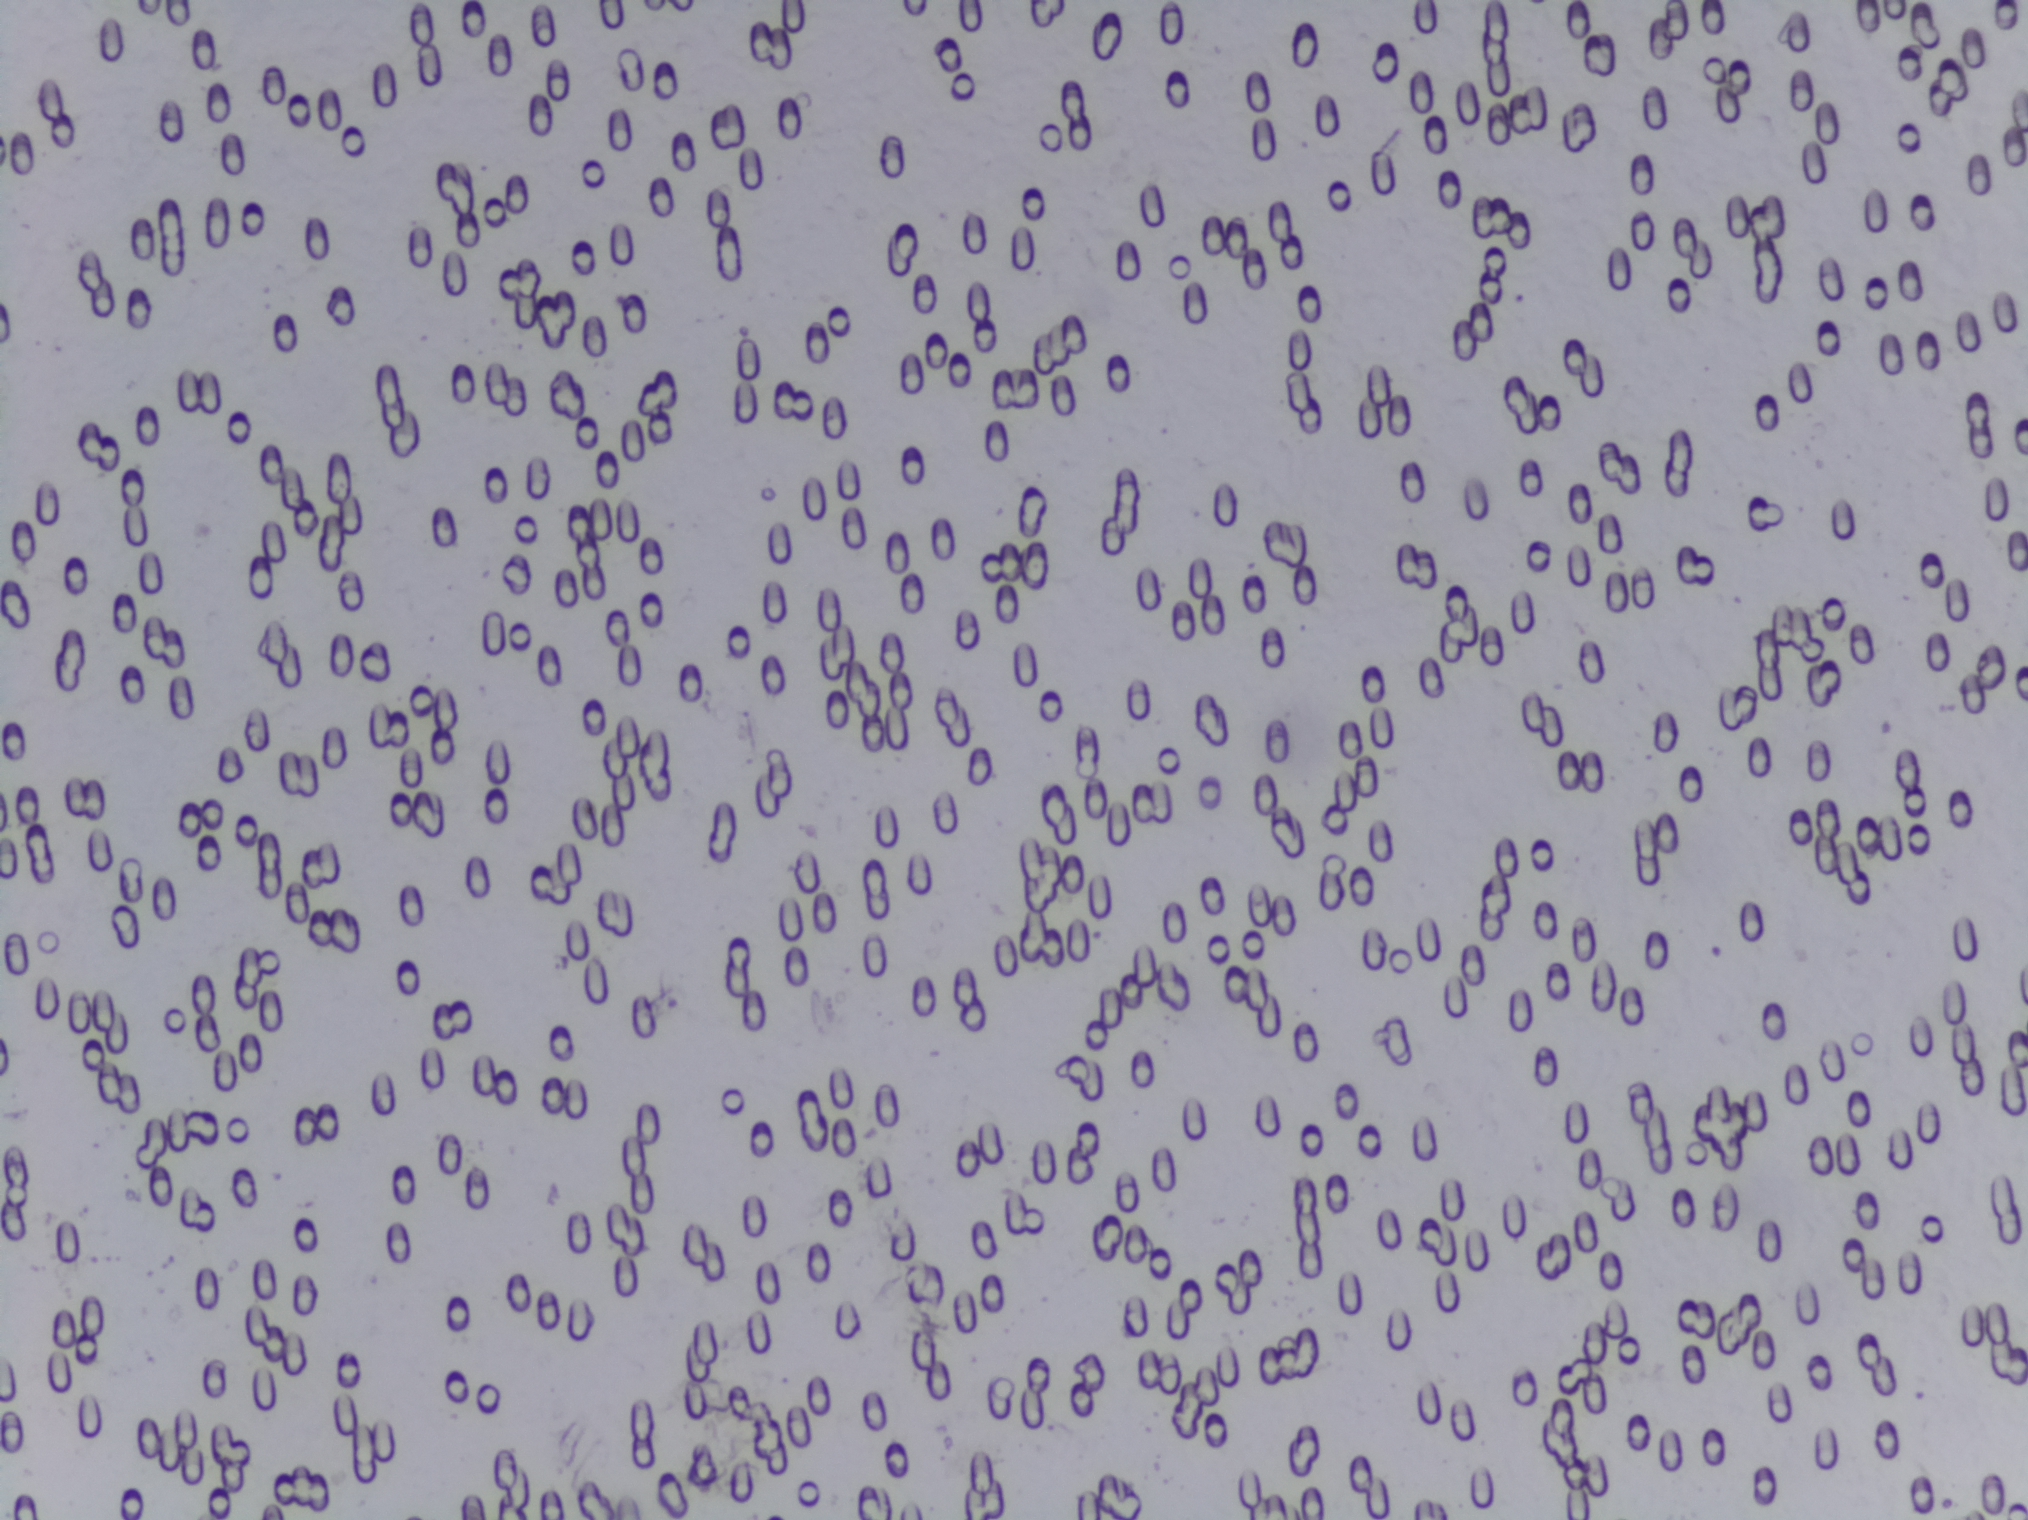
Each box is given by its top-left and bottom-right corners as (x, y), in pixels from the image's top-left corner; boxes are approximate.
The expert annotation marks no Schistosoma egg in this field of view.
Microscope photograph (4× objective) of a membrane that a urine sample was filtered through. Field of view: about 1.5 mm wide and 1.1 mm high.